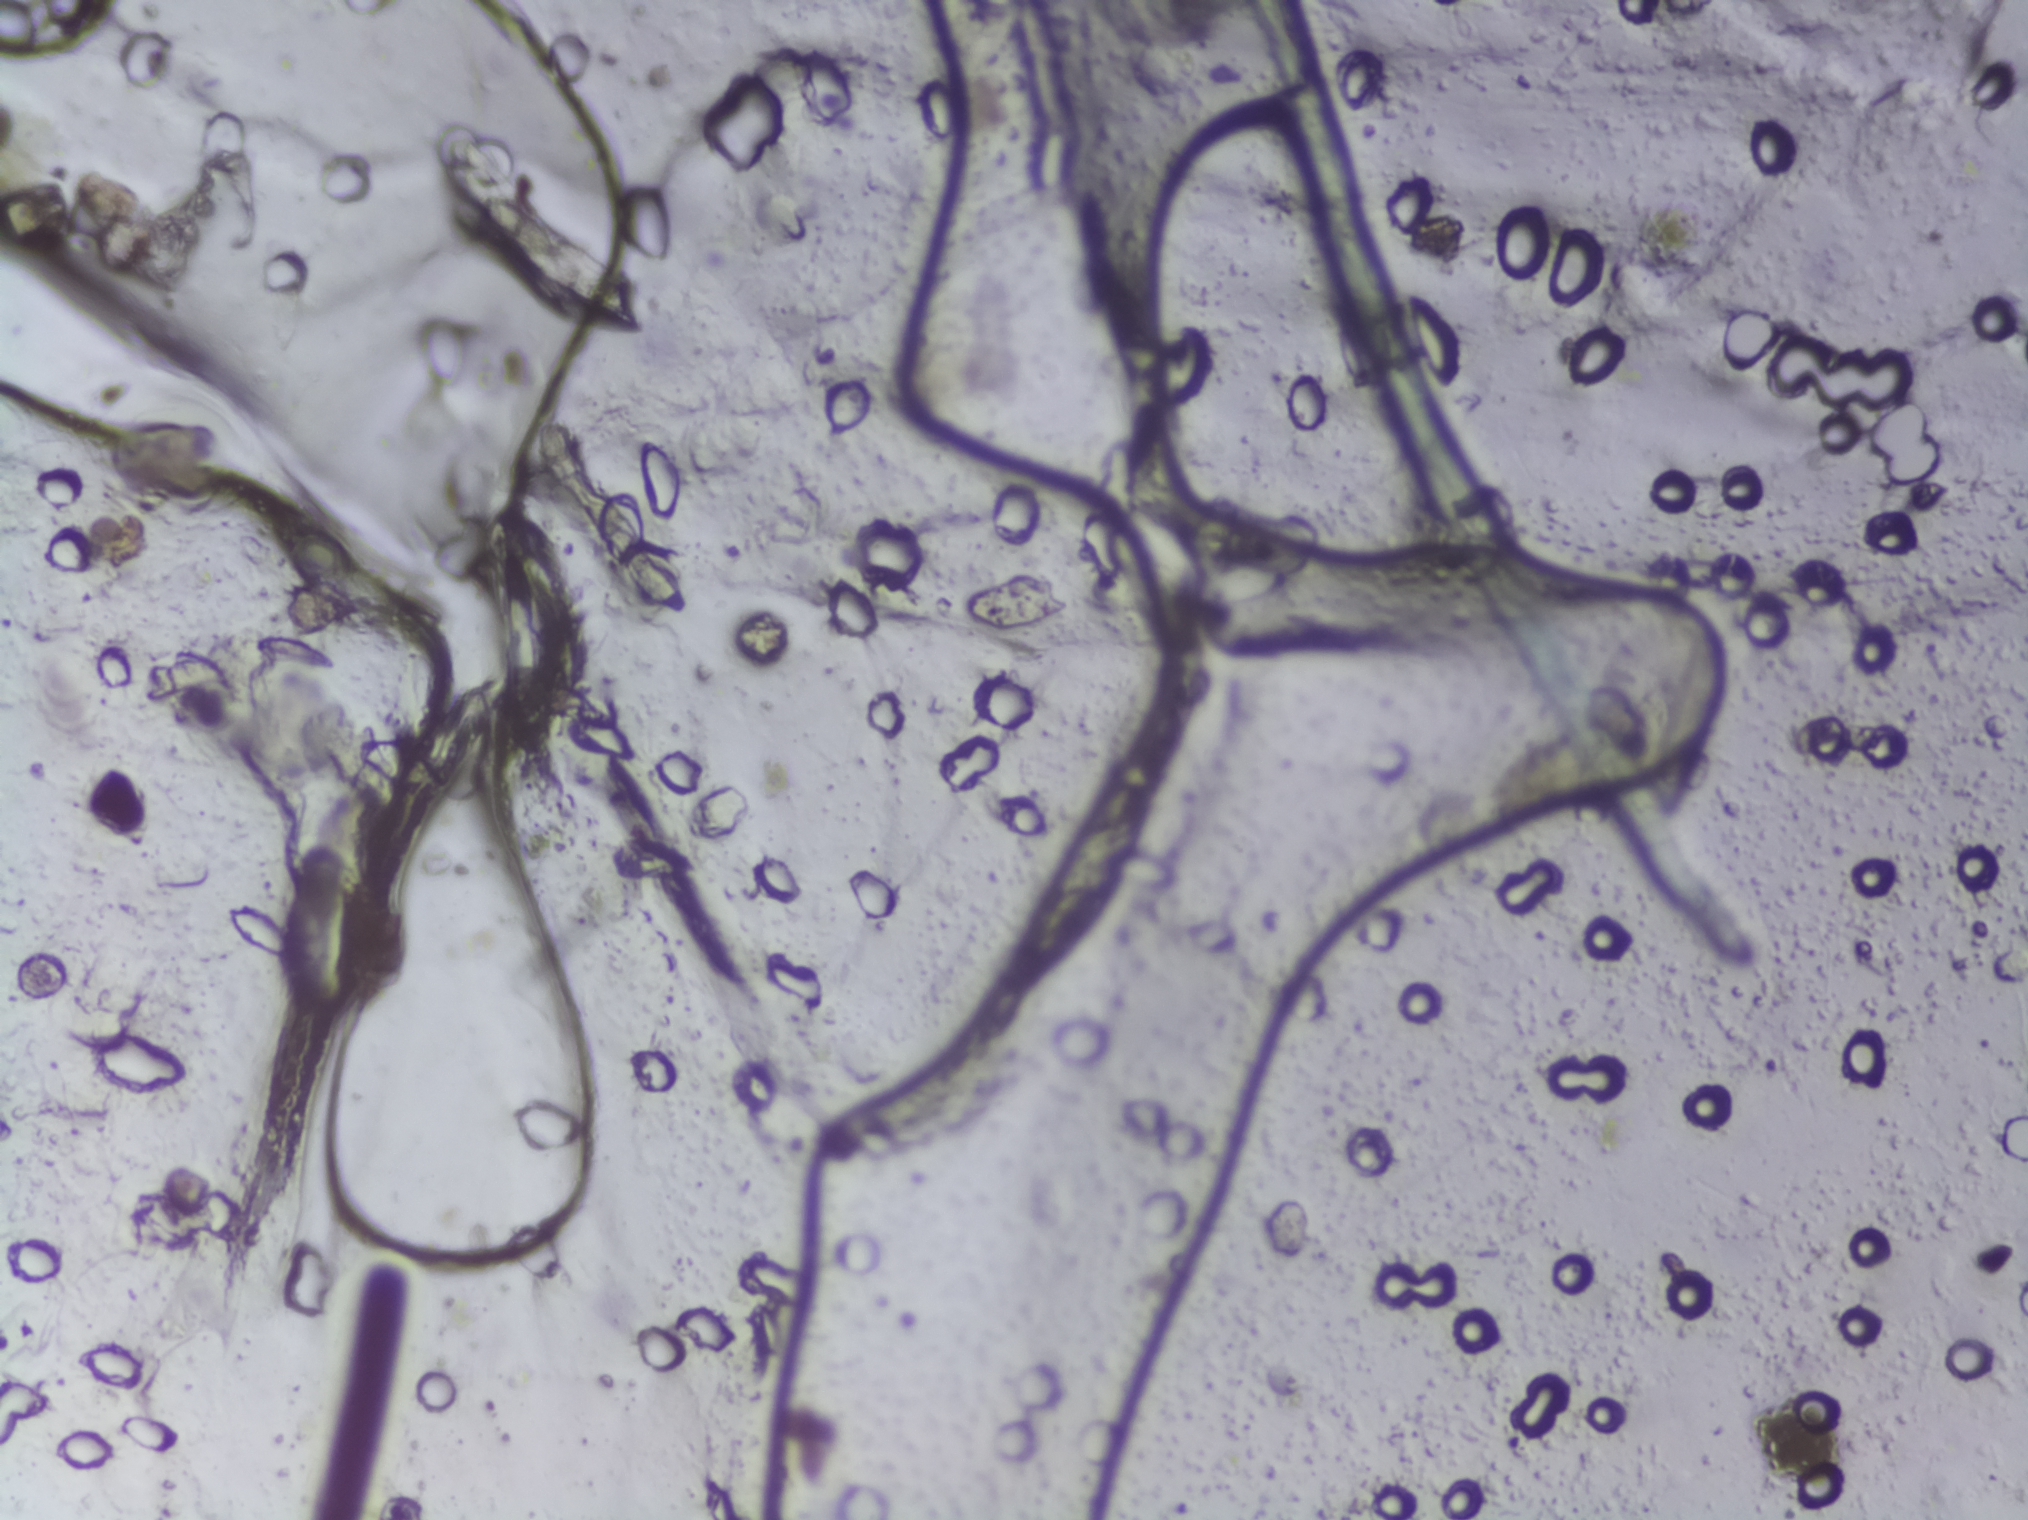
Photograph from an automated digital microscope: urine filter membrane, 4× objective.
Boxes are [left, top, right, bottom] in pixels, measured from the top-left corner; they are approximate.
The expert annotation marks no Schistosoma egg in this field of view.